Photomicrograph of a urine filtration membrane, 4× objective.
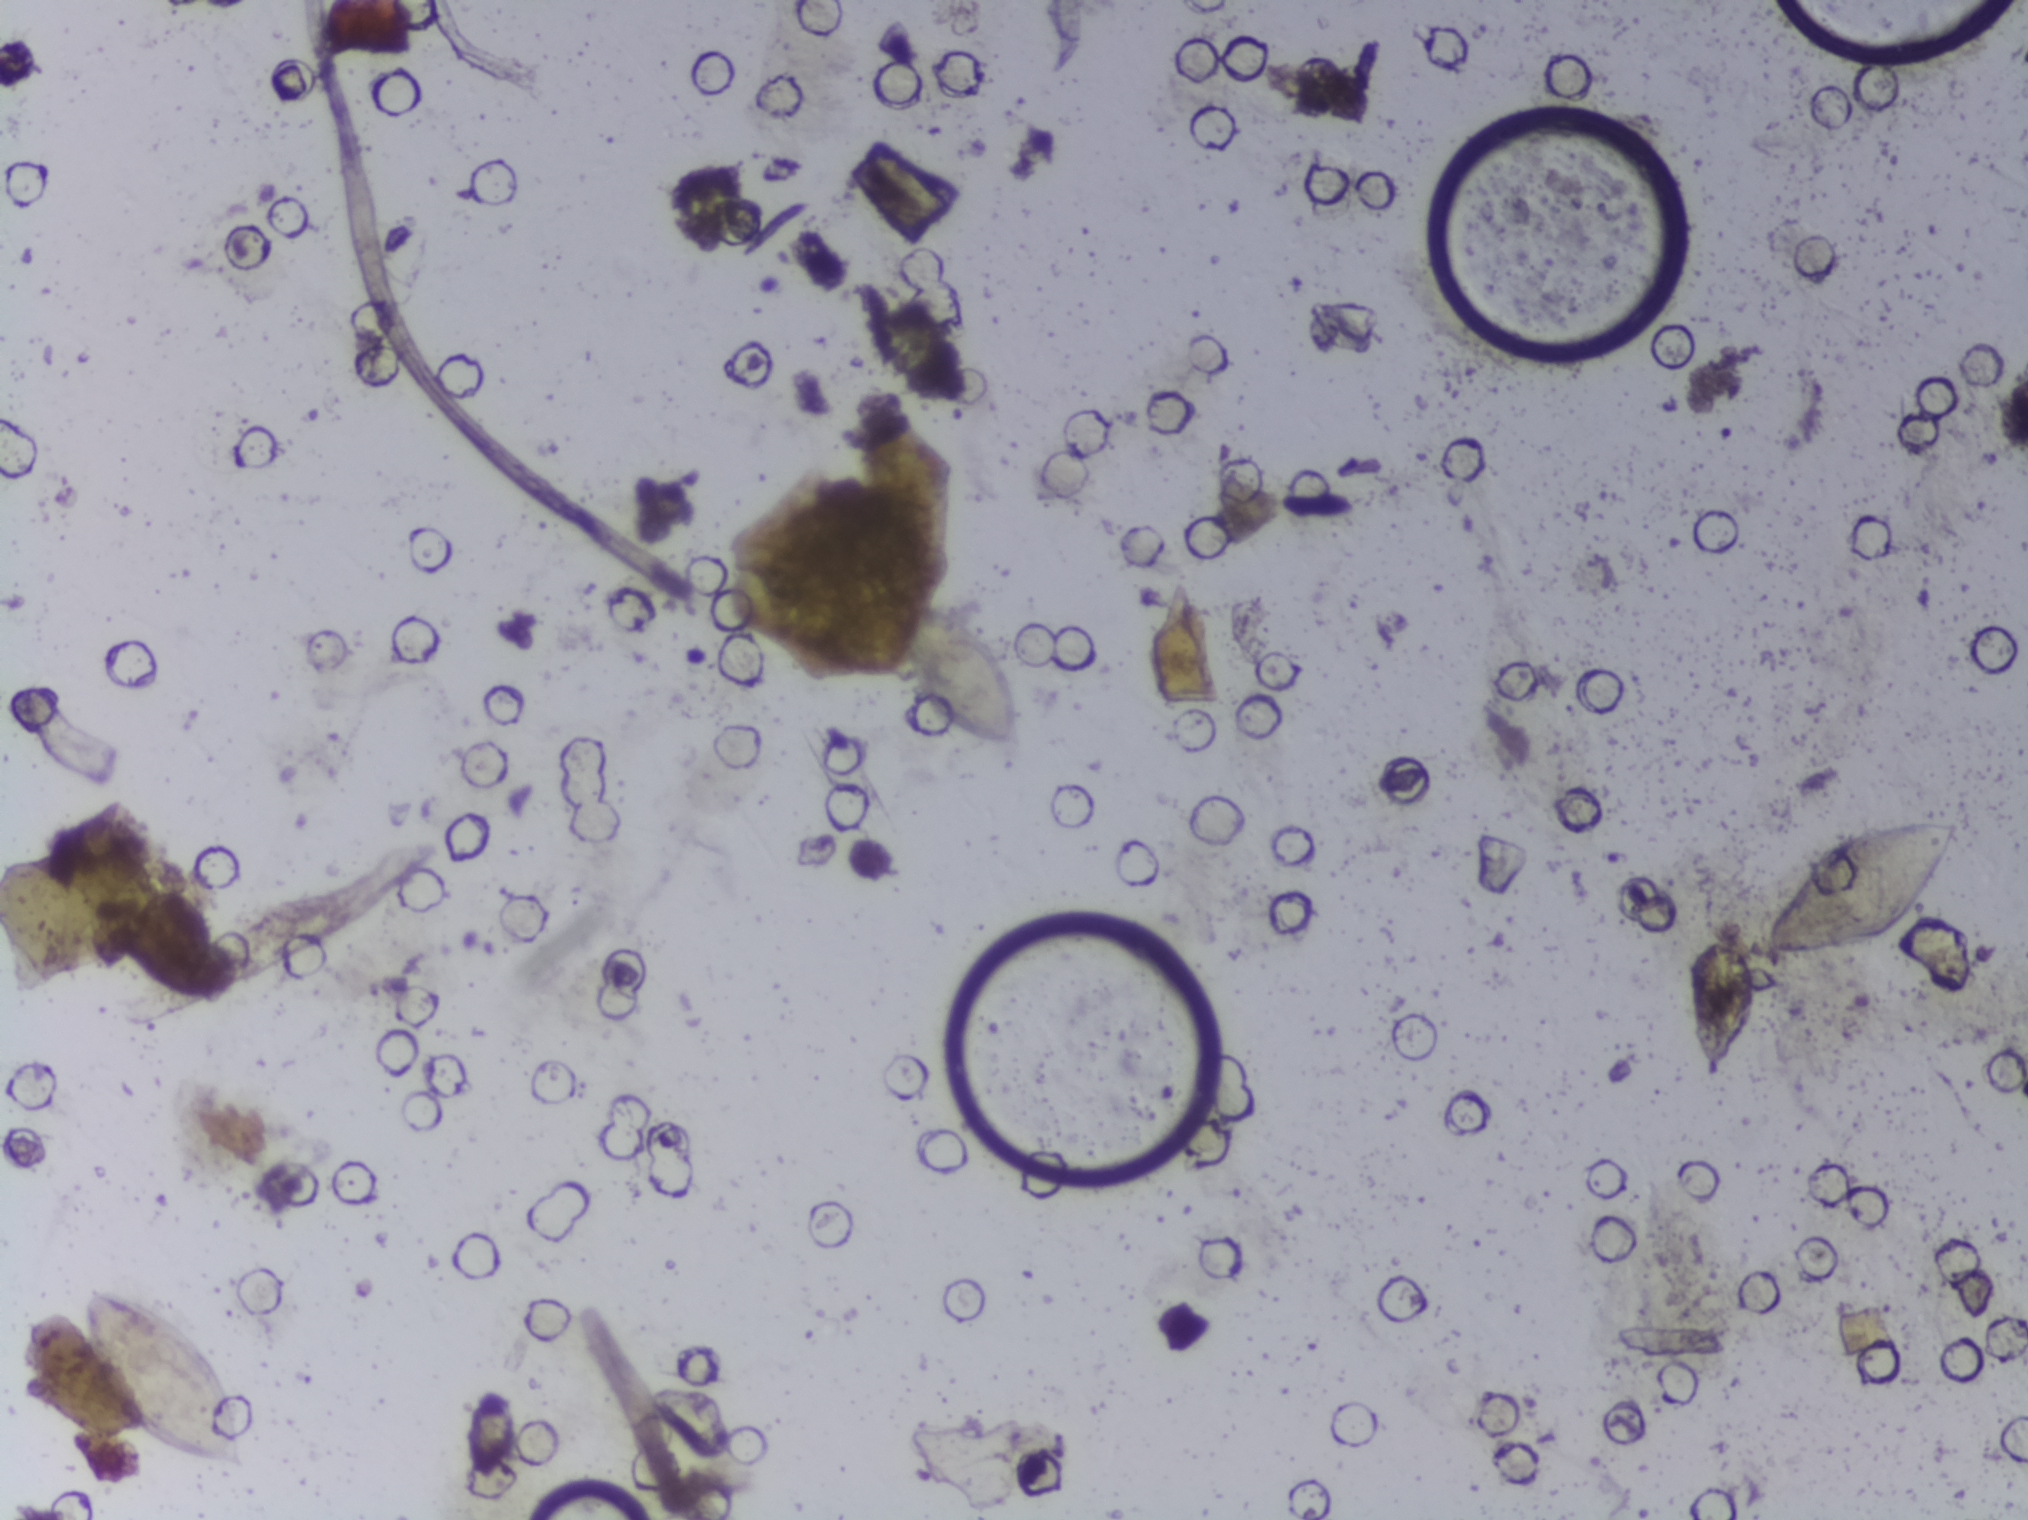
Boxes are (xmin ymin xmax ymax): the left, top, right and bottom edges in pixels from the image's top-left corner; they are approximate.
Four areas of this image are outlined as Schistosoma eggs, from left to right: (xmin=80 ymin=1287 xmax=249 ymax=1472); (xmin=906 ymin=603 xmax=1026 ymax=745); (xmin=1683 ymin=925 xmax=1762 ymax=1087); (xmin=1761 ymin=819 xmax=1961 ymax=955). Eggs that touch can end up inside the same outlined area. A marked egg may occasionally be S. mansoni rather than S. haematobium.